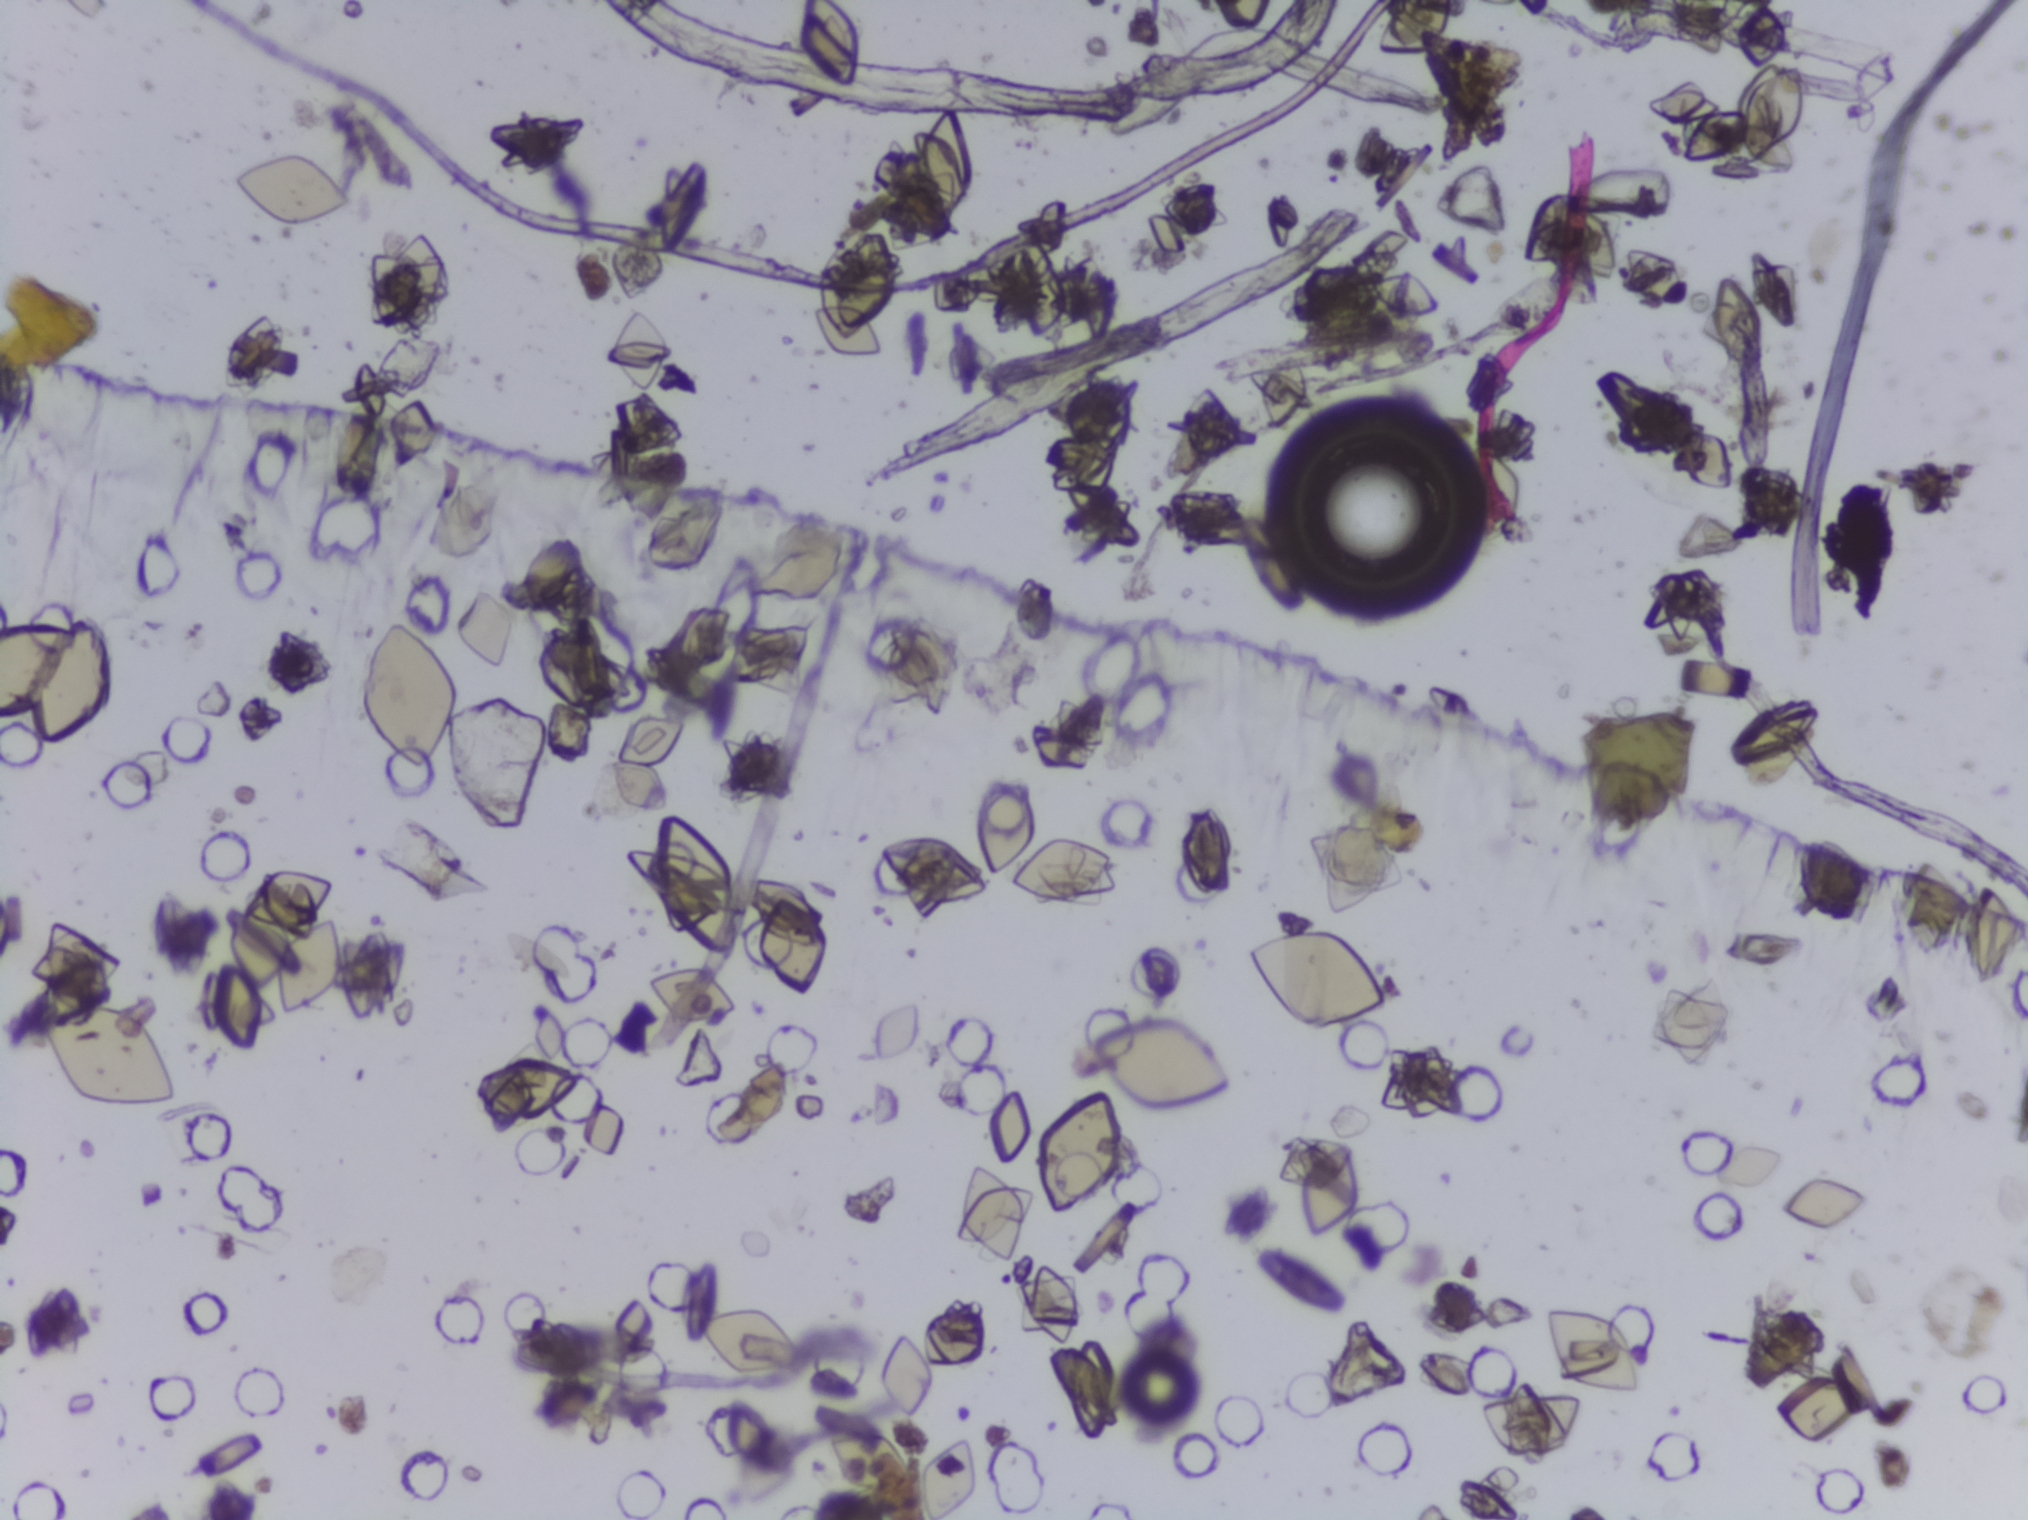
One field of view of a urine filter membrane, 4× objective, 2028 × 1520 pixels.
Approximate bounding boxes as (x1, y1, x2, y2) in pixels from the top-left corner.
No Schistosoma egg is outlined in this image's expert annotation.